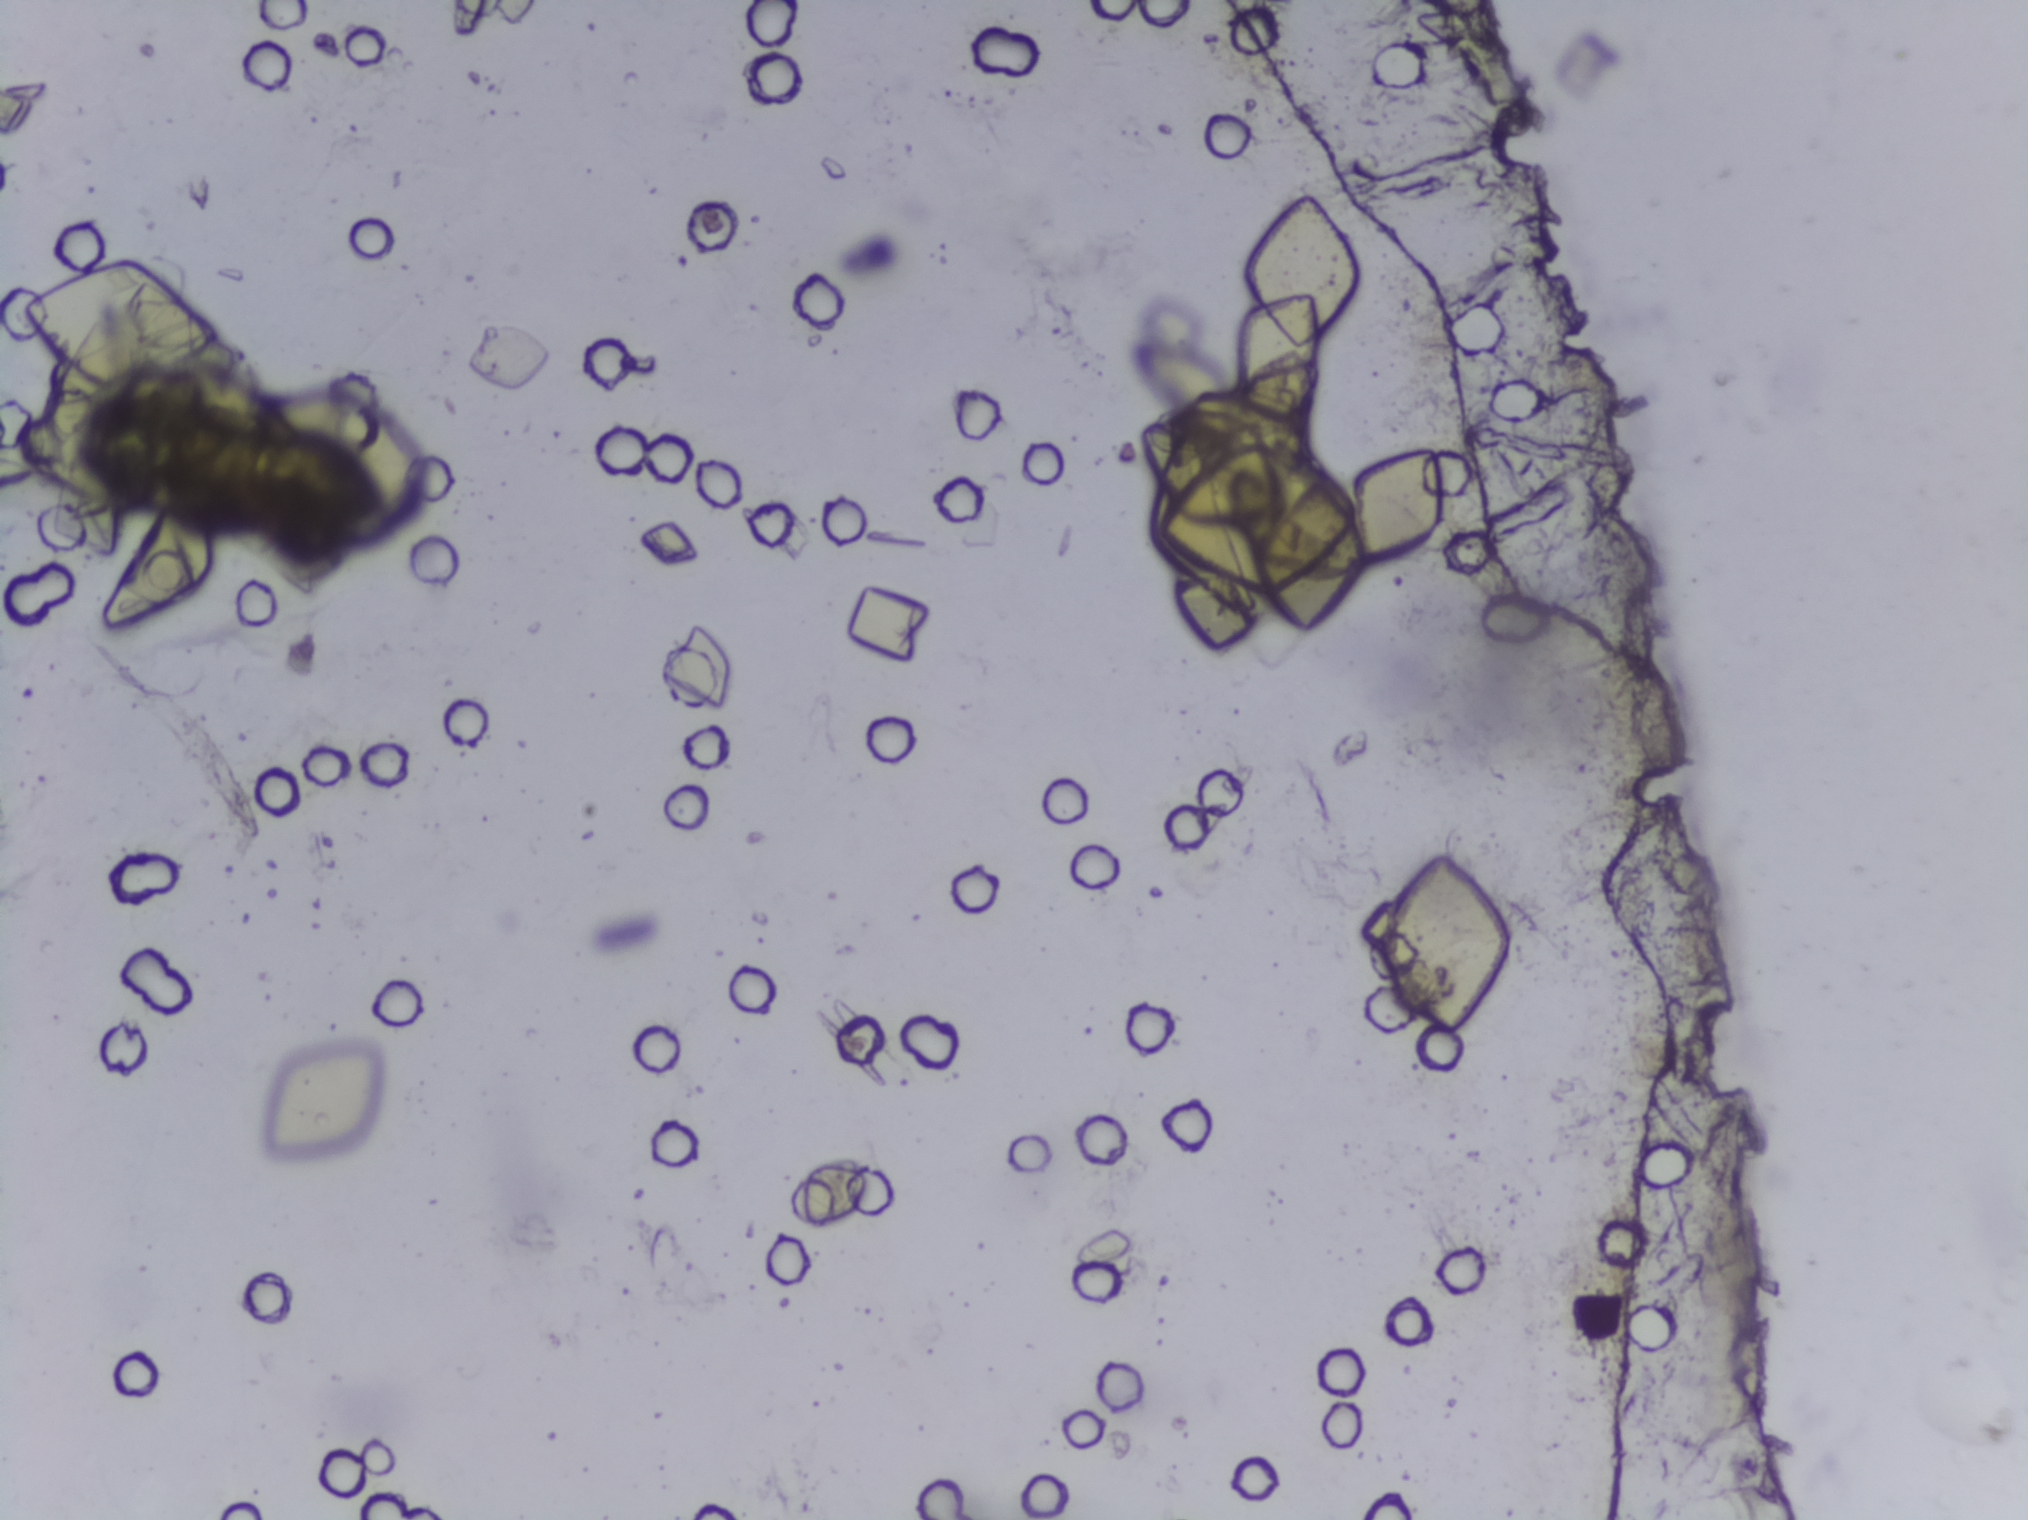
Urine filter membrane photographed through a 4× microscope objective.
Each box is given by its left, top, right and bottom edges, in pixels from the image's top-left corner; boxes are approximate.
No Schistosoma egg is outlined in this image's expert annotation.